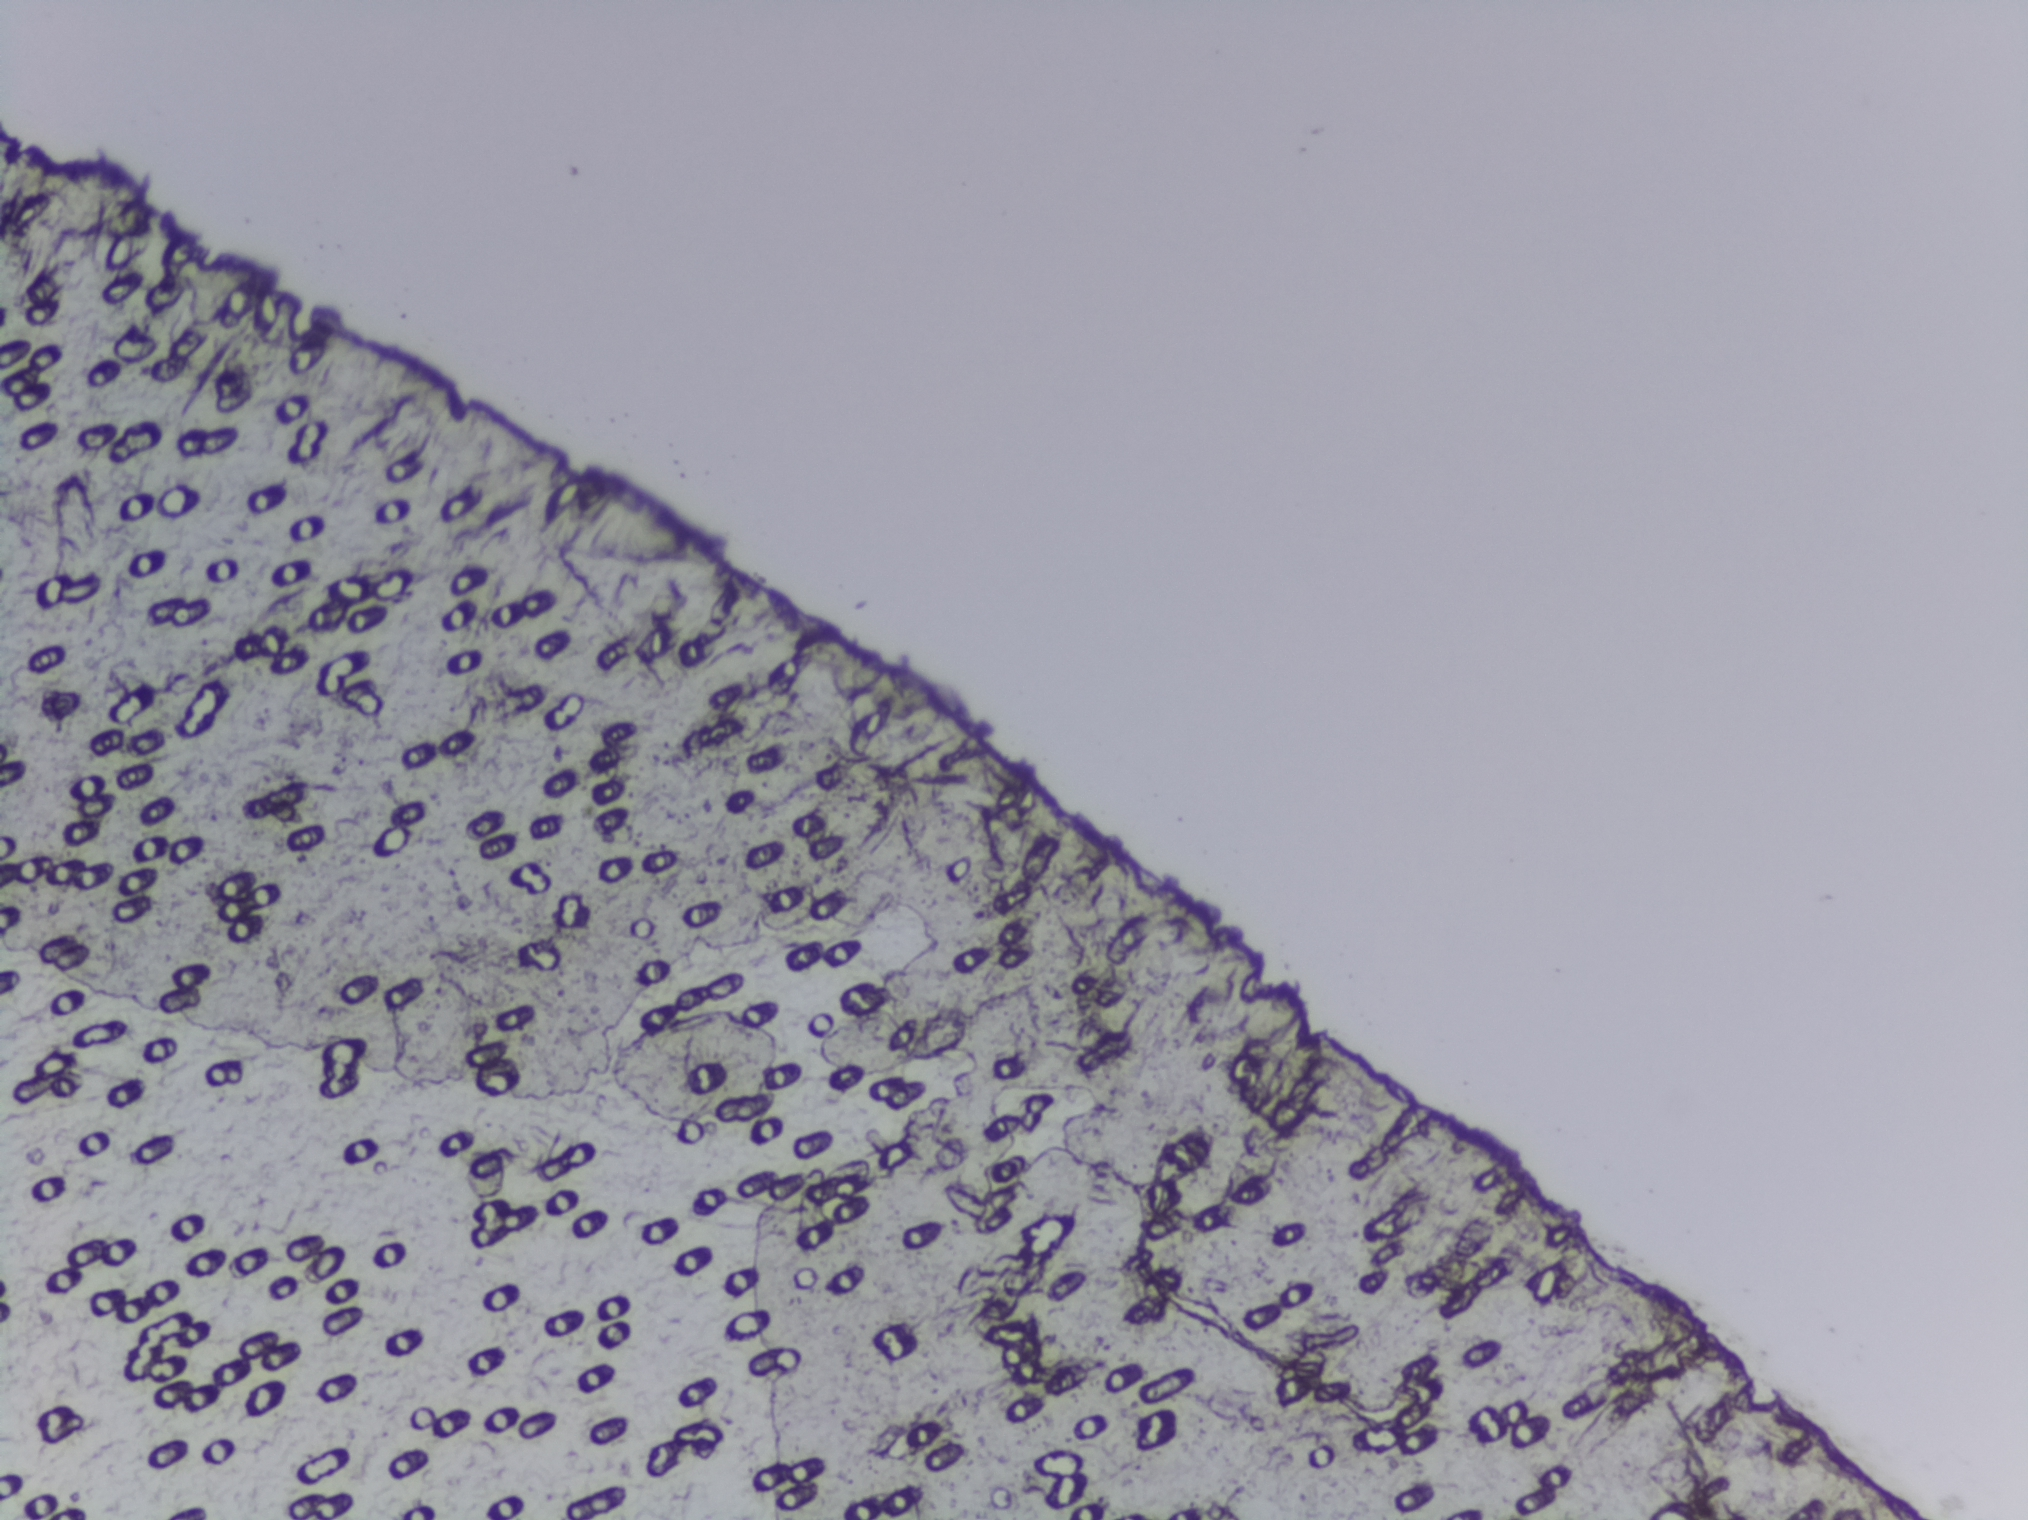
Photomicrograph of a urine filtration membrane, 4× objective. Field of view: about 1.5 mm wide and 1.1 mm high.
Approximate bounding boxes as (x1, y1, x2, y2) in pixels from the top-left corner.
Schistosoma eggs: none outlined.